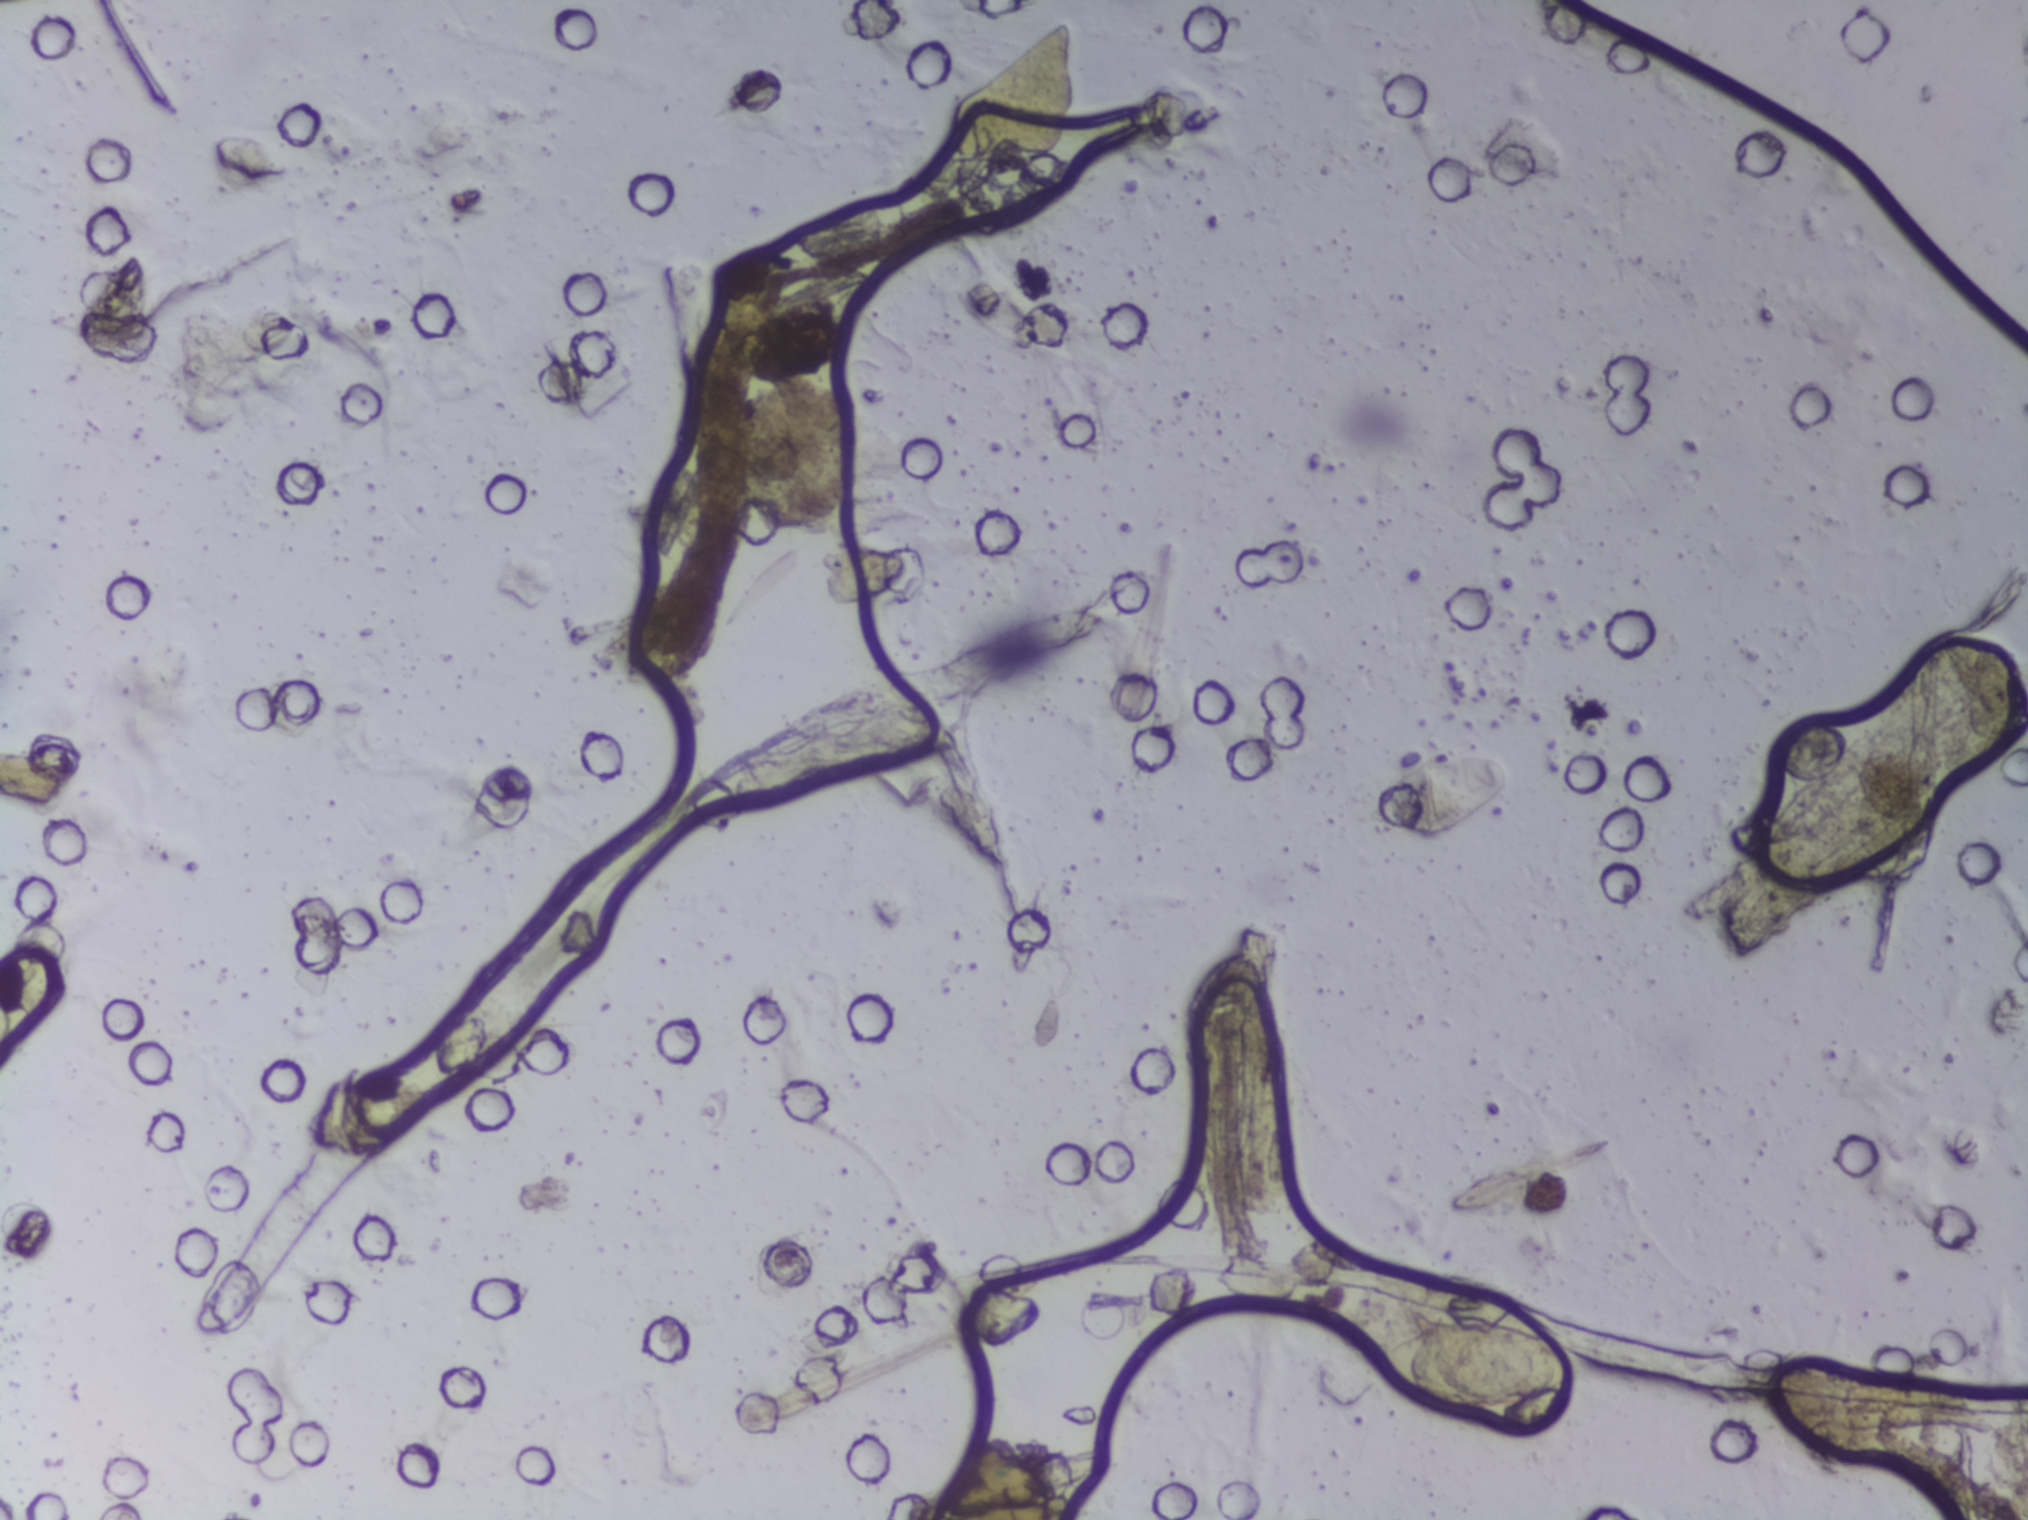
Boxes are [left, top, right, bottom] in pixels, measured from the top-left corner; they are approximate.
Schistosoma eggs, outlined areas: [1393, 1308, 1578, 1413]. A single outlined area may contain several eggs.
Microscope photograph (4× objective) of a membrane that a urine sample was filtered through.